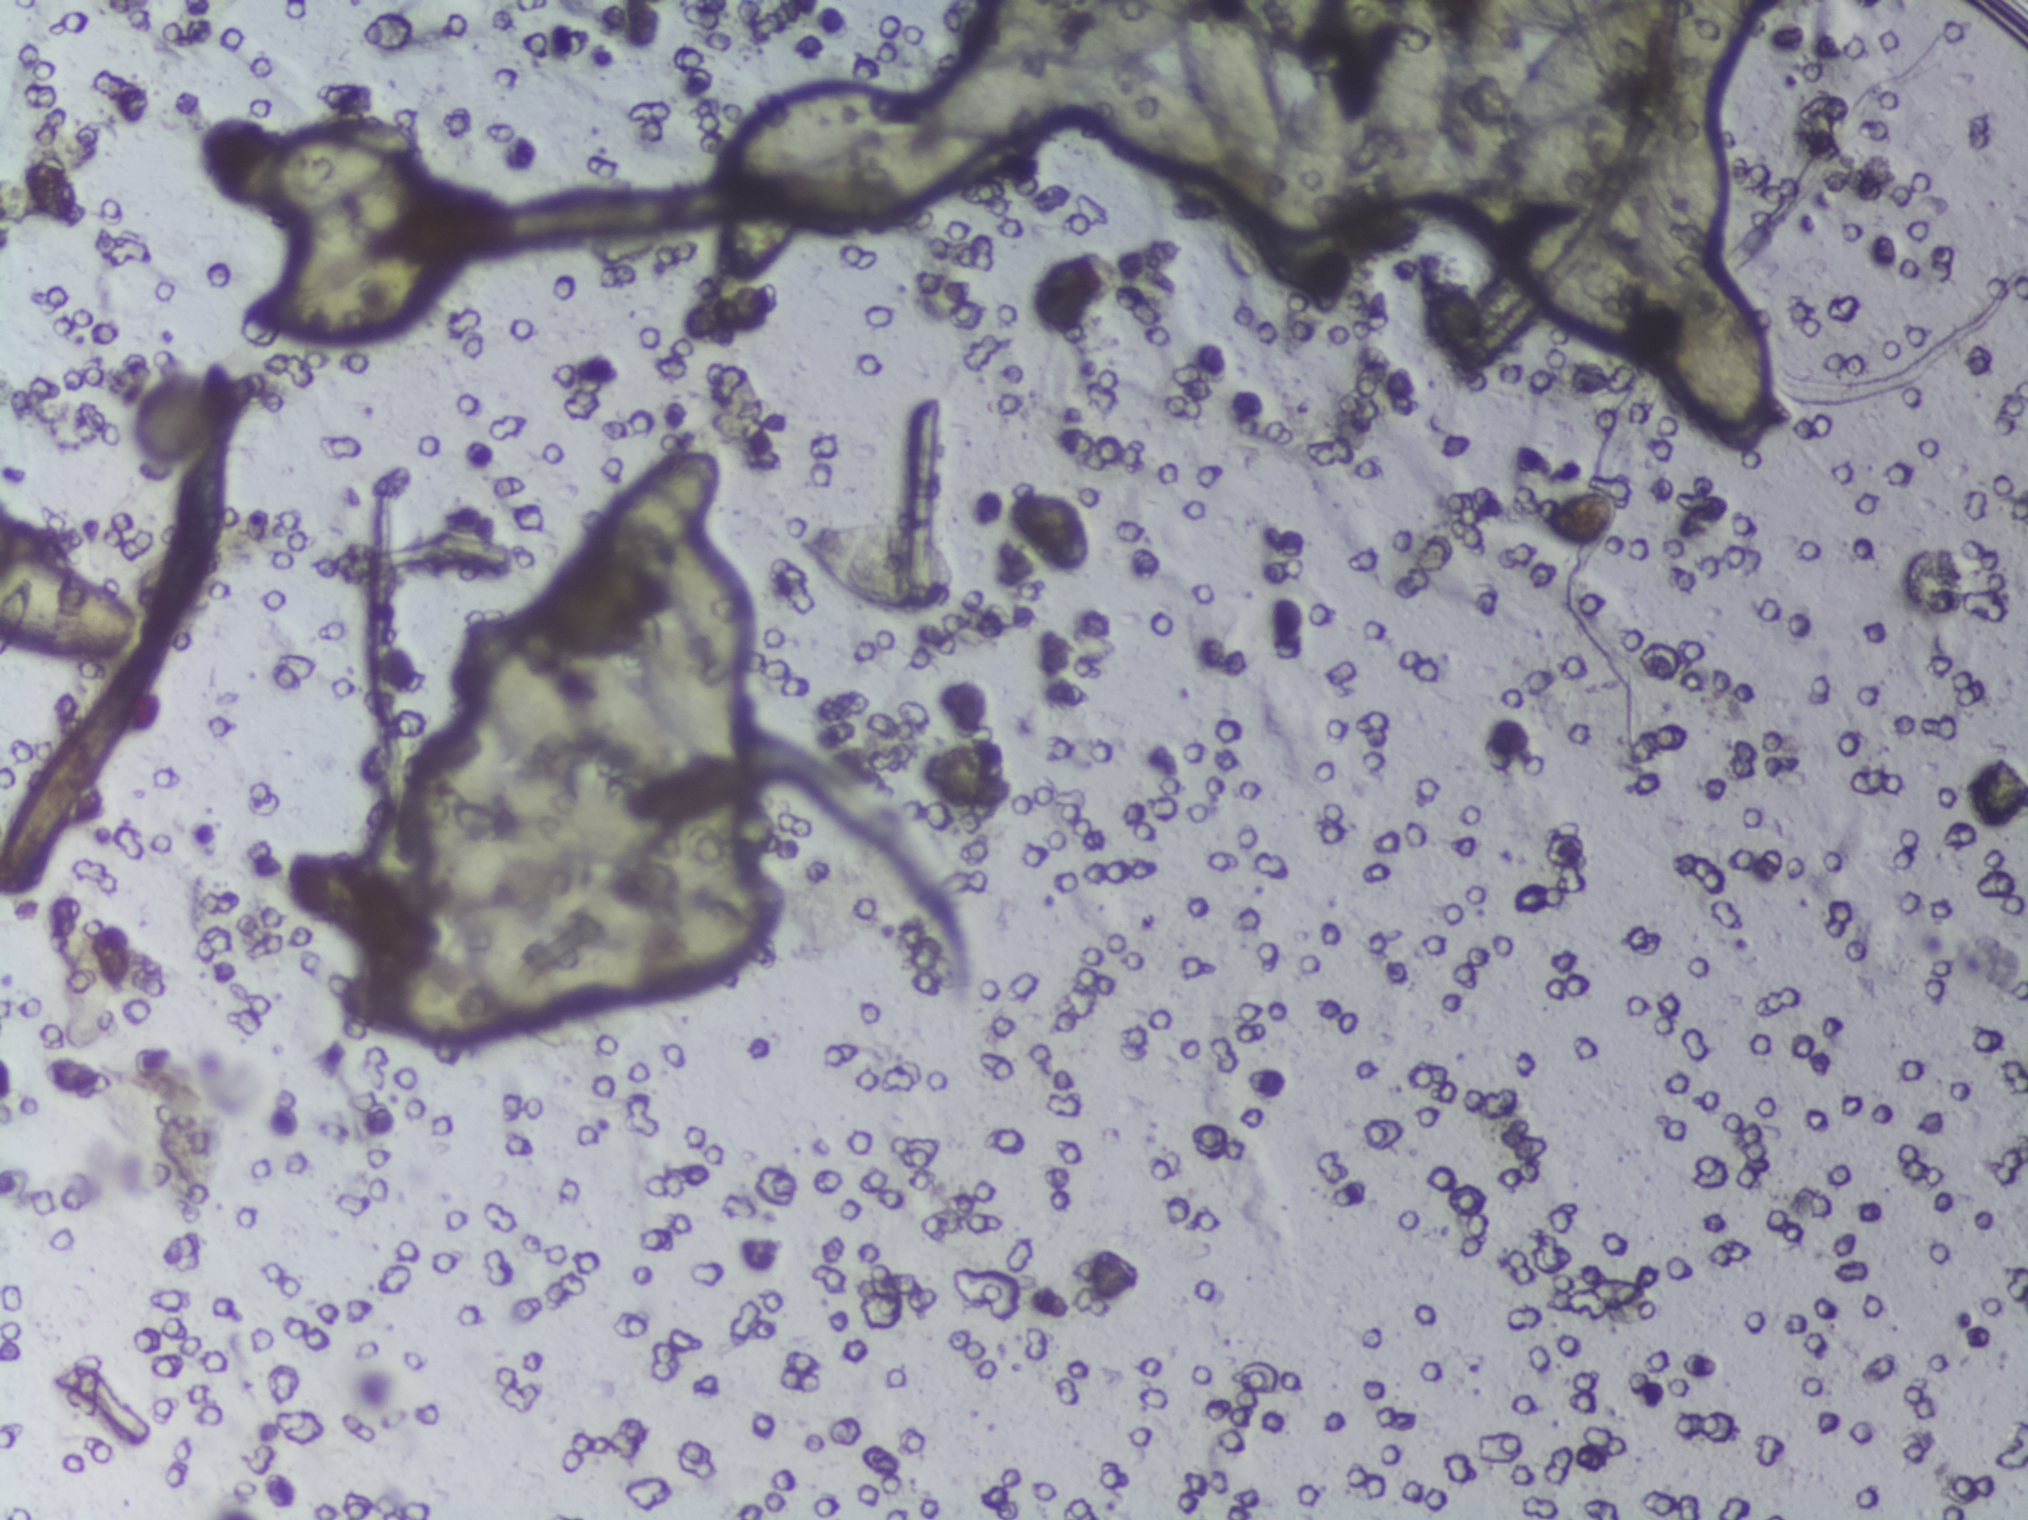
One field of view of a urine filter membrane, 4× objective, 2028 × 1520 pixels. The image covers about 1.5 × 1.1 mm of the membrane.
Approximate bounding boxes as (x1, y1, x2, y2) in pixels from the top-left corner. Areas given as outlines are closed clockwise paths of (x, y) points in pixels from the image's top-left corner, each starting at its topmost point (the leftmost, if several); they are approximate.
Areas outlined as Schistosoma eggs: box (0, 544, 143, 663) (reaching the left edge of the frame); box (200, 119, 461, 337); outline (683, 450), (708, 451), (721, 464), (718, 505), (697, 529), (744, 581), (753, 605), (751, 639), (736, 672), (742, 761), (716, 769), (692, 760), (681, 782), (639, 784), (657, 791), (673, 809), (730, 798), (765, 805), (777, 830), (758, 866), (782, 882), (779, 923), (761, 943), (704, 979), (663, 996), (644, 996), (637, 987), (558, 991), (553, 1018), (509, 1019), (463, 1040), (363, 1025), (338, 1008), (335, 992), (351, 967), (380, 952), (415, 956), (472, 977), (456, 921), (421, 917), (399, 901), (401, 879), (417, 866), (407, 828), (413, 776), (448, 725), (473, 711), (464, 685), (467, 619), (491, 616), (519, 630), (551, 667), (557, 646), (567, 642), (635, 678), (631, 623), (665, 613), (649, 566), (618, 566), (608, 557), (609, 500), (653, 458) (eggs clustered together); outline (980, 0), (1432, 0), (1446, 33), (1449, 75), (1484, 0), (1508, 2), (1531, 66), (1599, 0), (1755, 0), (1751, 31), (1704, 103), (1720, 133), (1726, 172), (1715, 255), (1705, 268), (1741, 284), (1764, 335), (1769, 391), (1761, 452), (1735, 457), (1682, 411), (1669, 377), (1667, 317), (1646, 313), (1646, 343), (1629, 349), (1581, 328), (1539, 292), (1526, 263), (1520, 221), (1490, 220), (1462, 191), (1443, 125), (1415, 202), (1397, 207), (1389, 201), (1372, 146), (1374, 90), (1388, 39), (1343, 50), (1300, 50), (1258, 36), (1285, 113), (1324, 75), (1338, 74), (1347, 90), (1348, 223), (1335, 260), (1318, 280), (1296, 280), (1274, 260), (1266, 241), (1268, 173), (1229, 163), (1199, 176), (1163, 172), (1114, 151), (1074, 113), (1027, 140), (1023, 156), (922, 213), (851, 221), (806, 208), (752, 280), (737, 287), (715, 284), (715, 255), (737, 190), (719, 184), (715, 170), (752, 108), (794, 88), (875, 80), (900, 92), (885, 126), (908, 126), (922, 99), (963, 59), (963, 36) (eggs clustered together; reaching the top edge of the frame); box (800, 517, 956, 609). A single outlined area may contain several eggs. A marked egg may occasionally be S. mansoni rather than S. haematobium.